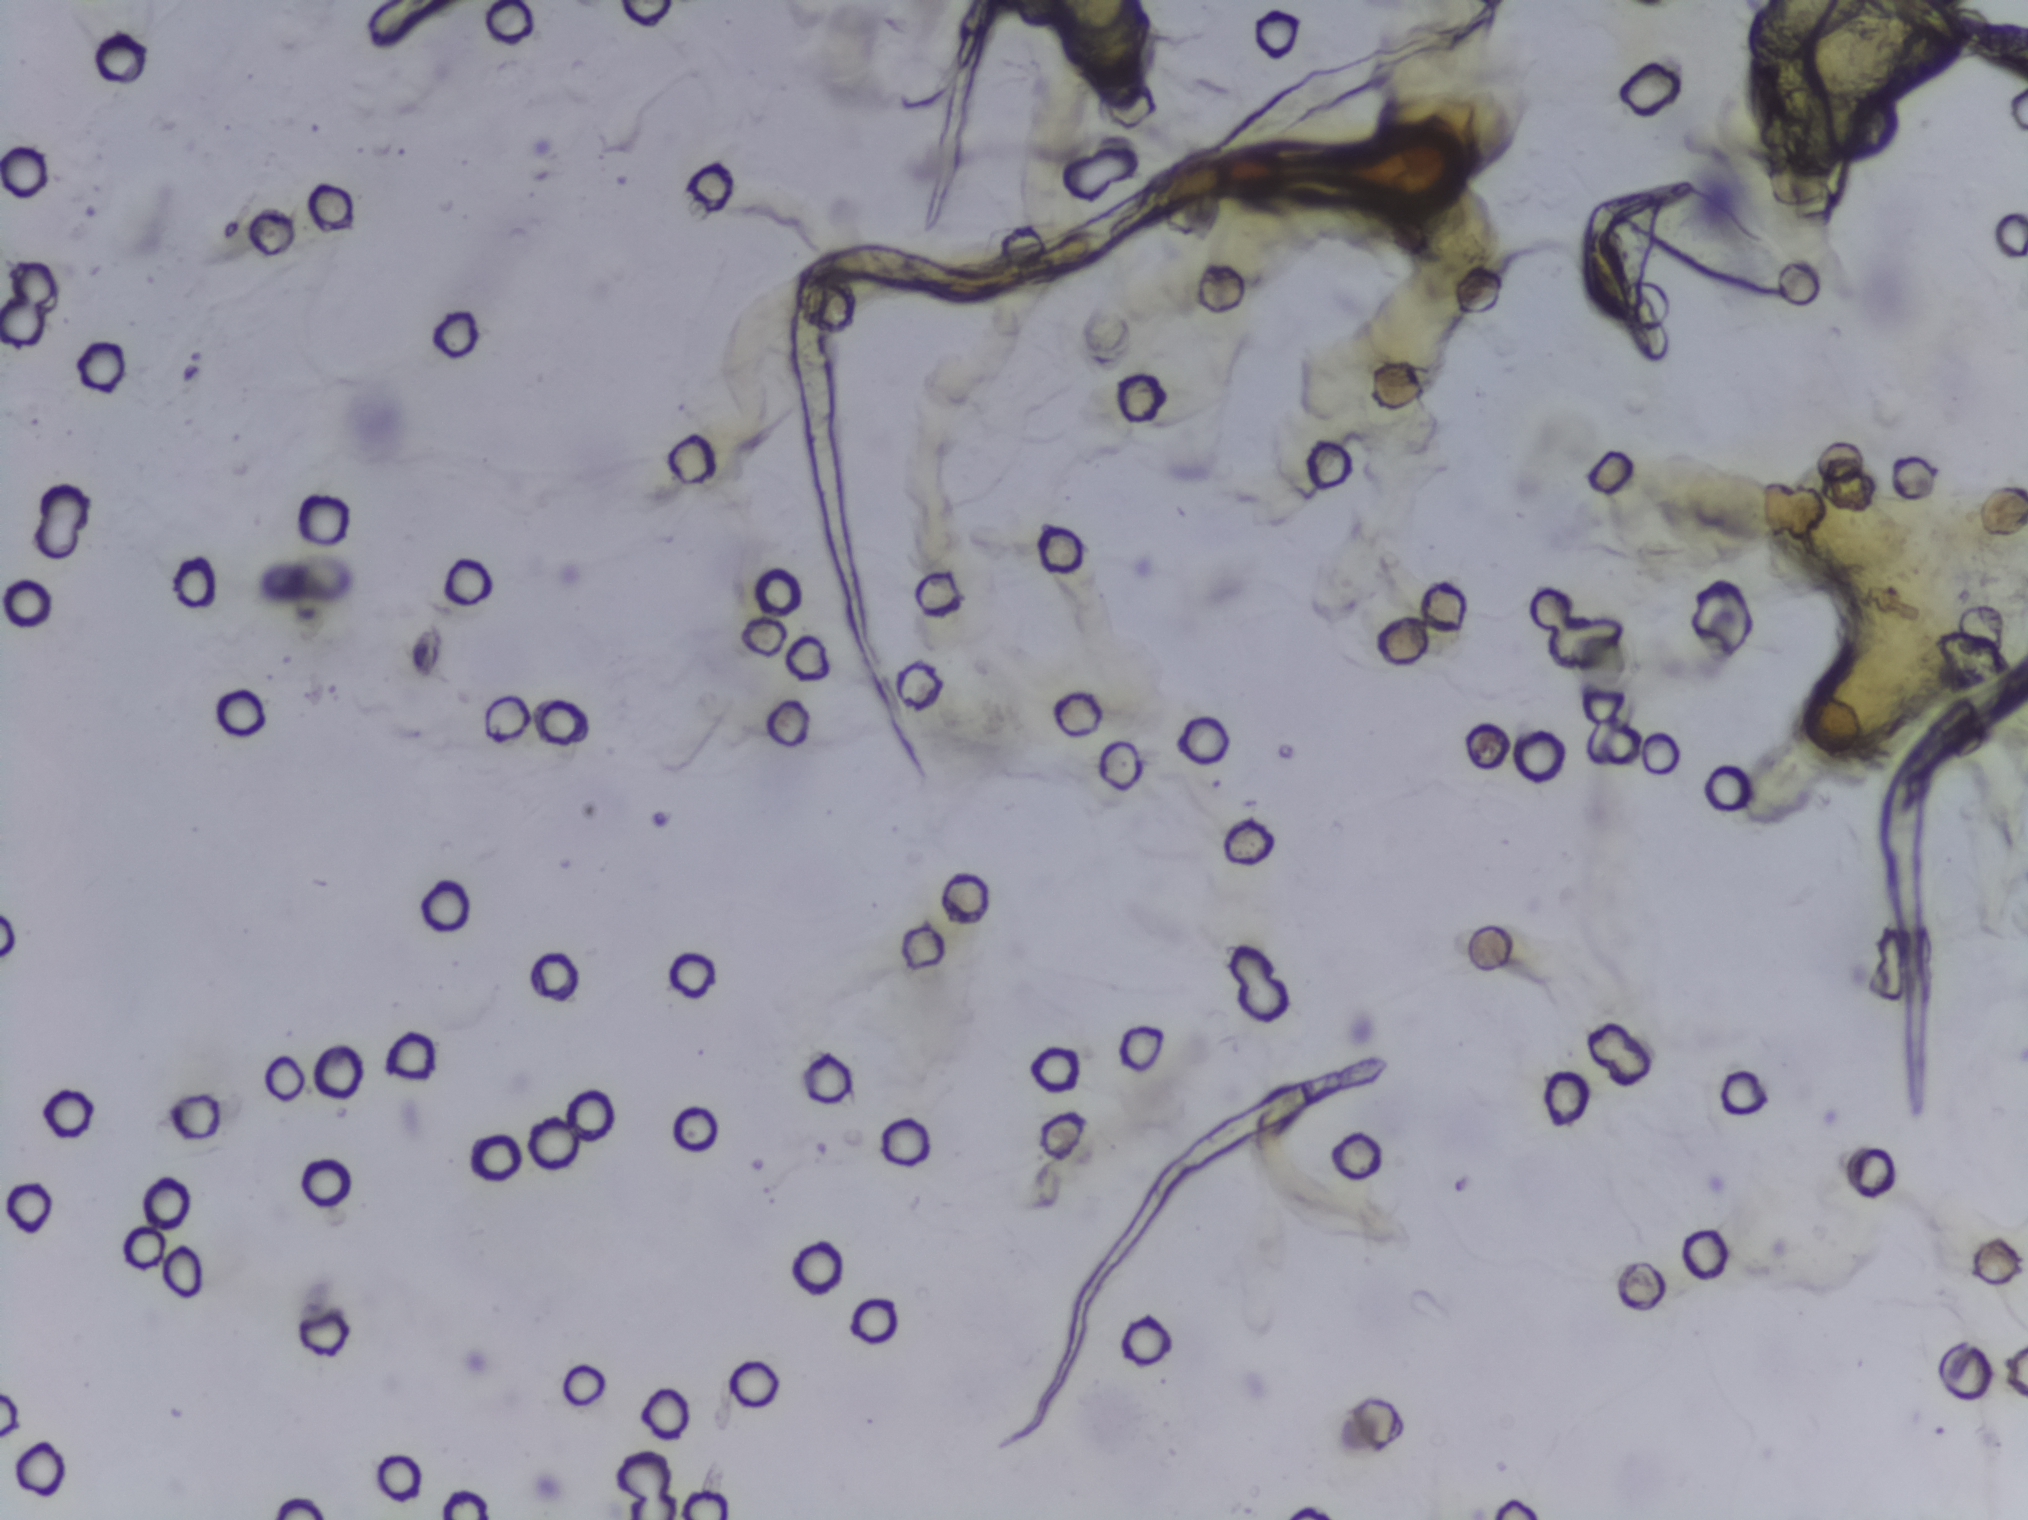
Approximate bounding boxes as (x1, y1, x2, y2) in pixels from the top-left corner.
Schistosoma eggs are outlined in two areas of this image, listed from left to right: (1052, 0, 1149, 115) (reaching the top edge of the frame) and (1744, 0, 1970, 97) (reaching the top edge of the frame). About 0.9% of the image's pixels are marked (the marked pixels themselves, not the boxes around them). A single outlined area may contain several eggs. Any one outlined egg may, rarely, be S. mansoni rather than S. haematobium.
Photomicrograph of a urine filtration membrane, 4× objective. Field of view: about 1.5 mm wide and 1.1 mm high.